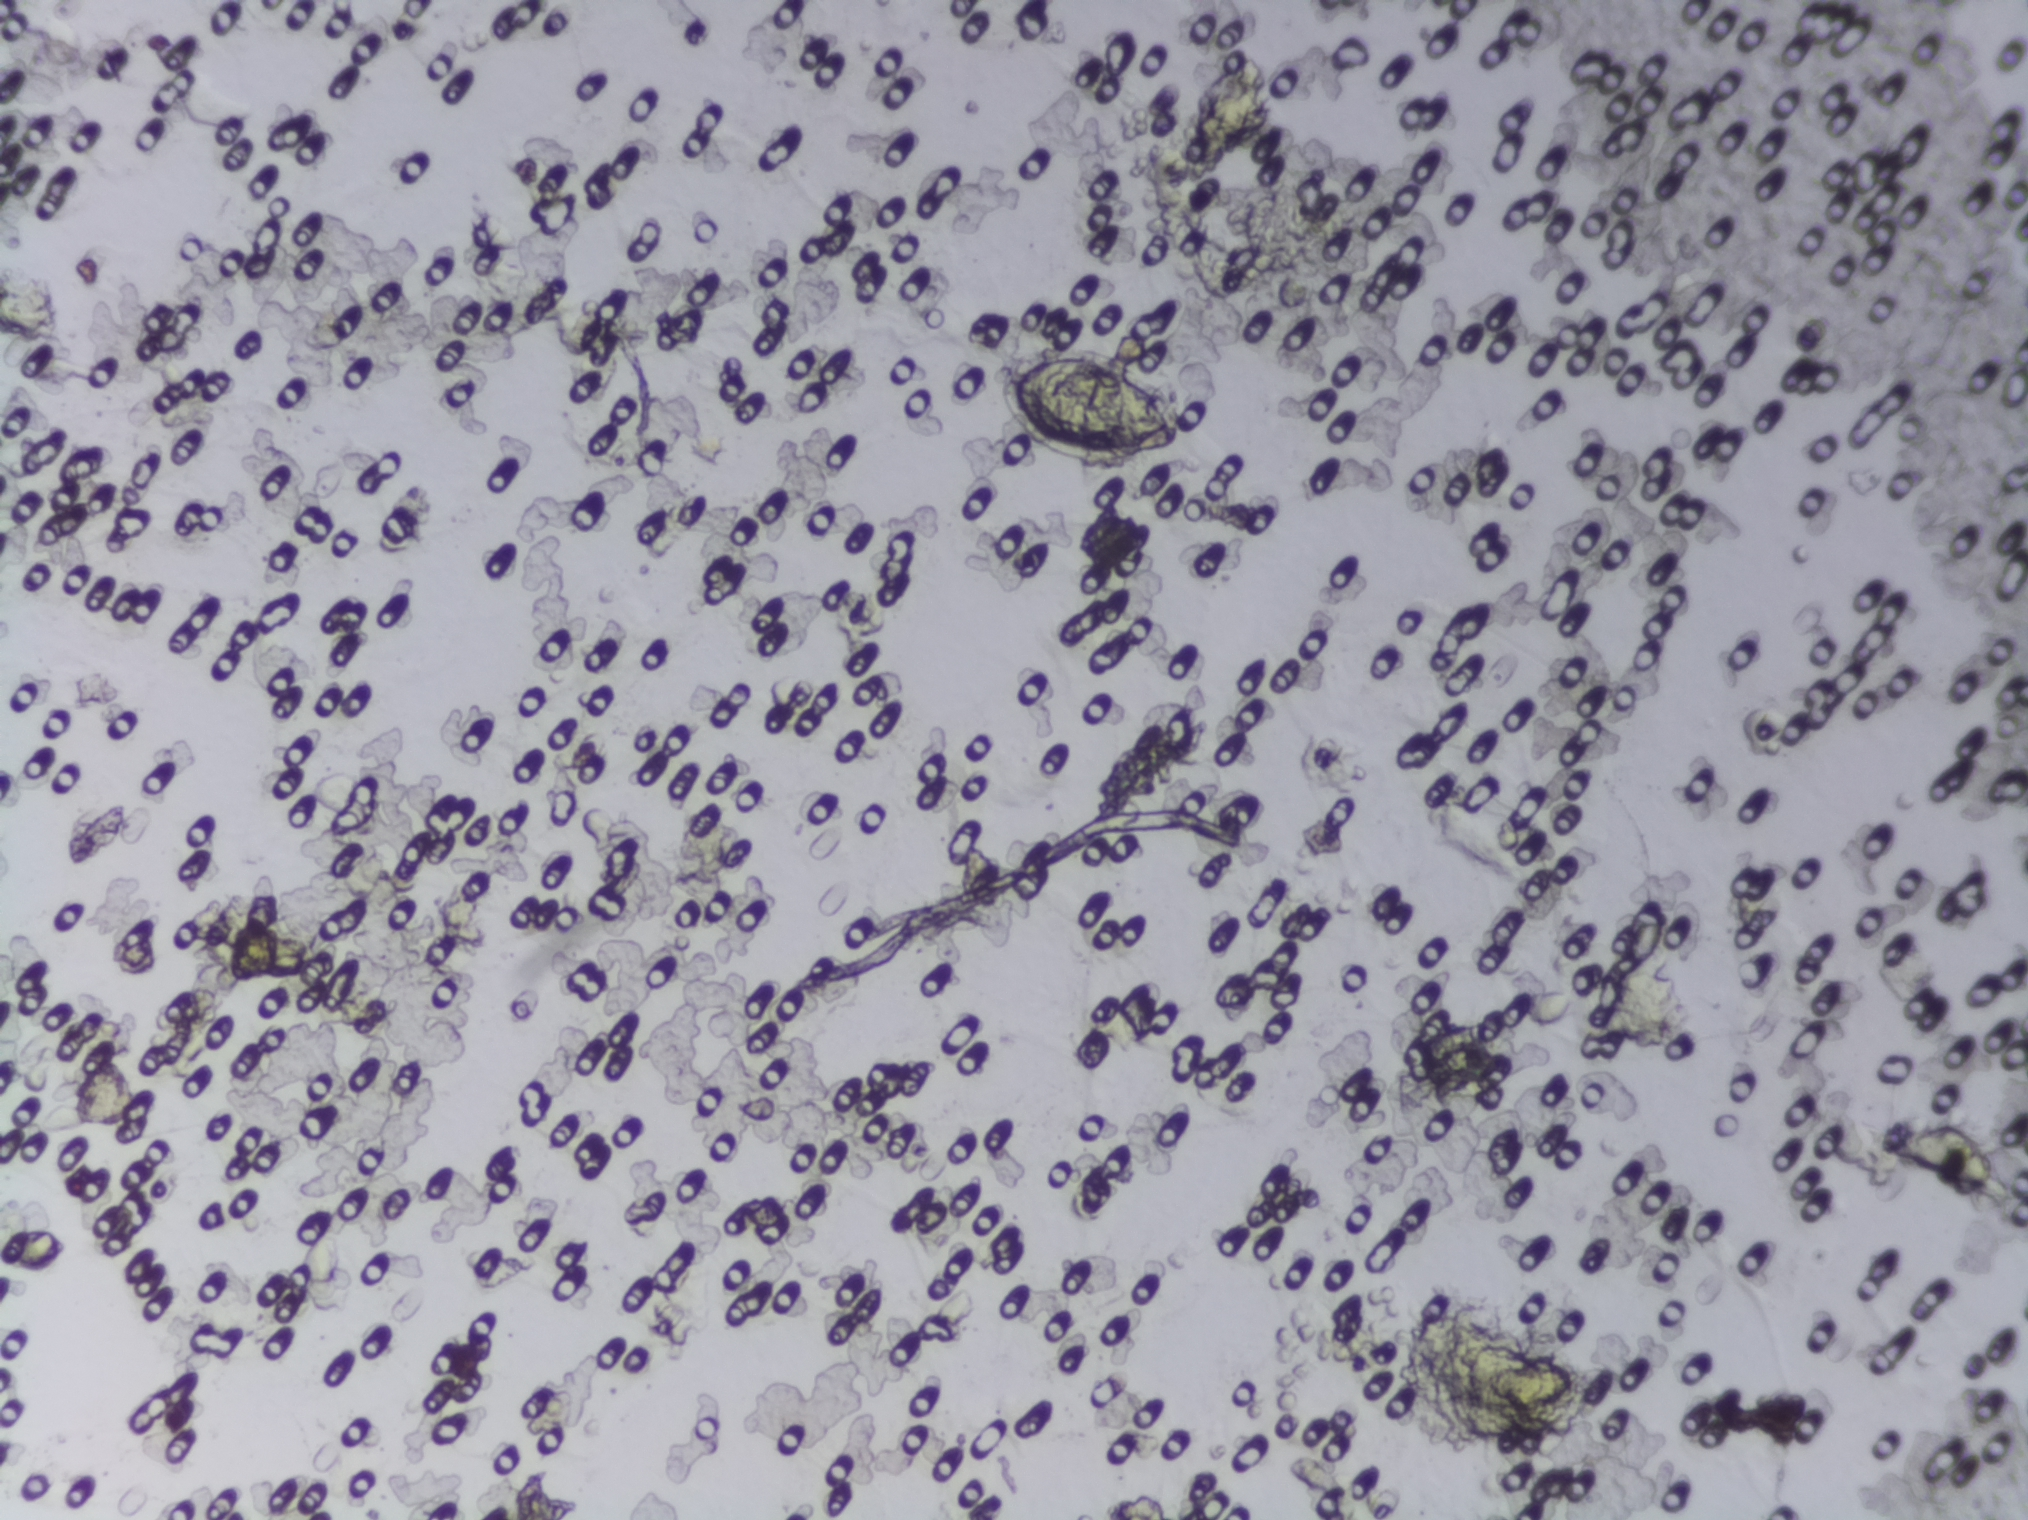
Microscope photograph (4× objective) of a membrane that a urine sample was filtered through. Field of view: about 1.5 mm wide and 1.1 mm high.
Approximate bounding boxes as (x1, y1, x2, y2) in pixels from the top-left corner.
One area of this image is outlined as Schistosoma eggs: (997, 341, 1182, 470). Eggs that touch can end up inside the same outlined area. A marked egg may occasionally be S. mansoni rather than S. haematobium.